Photograph from an automated digital microscope: urine filter membrane, 4× objective. The field of view is about 1.5 mm × 1.1 mm.
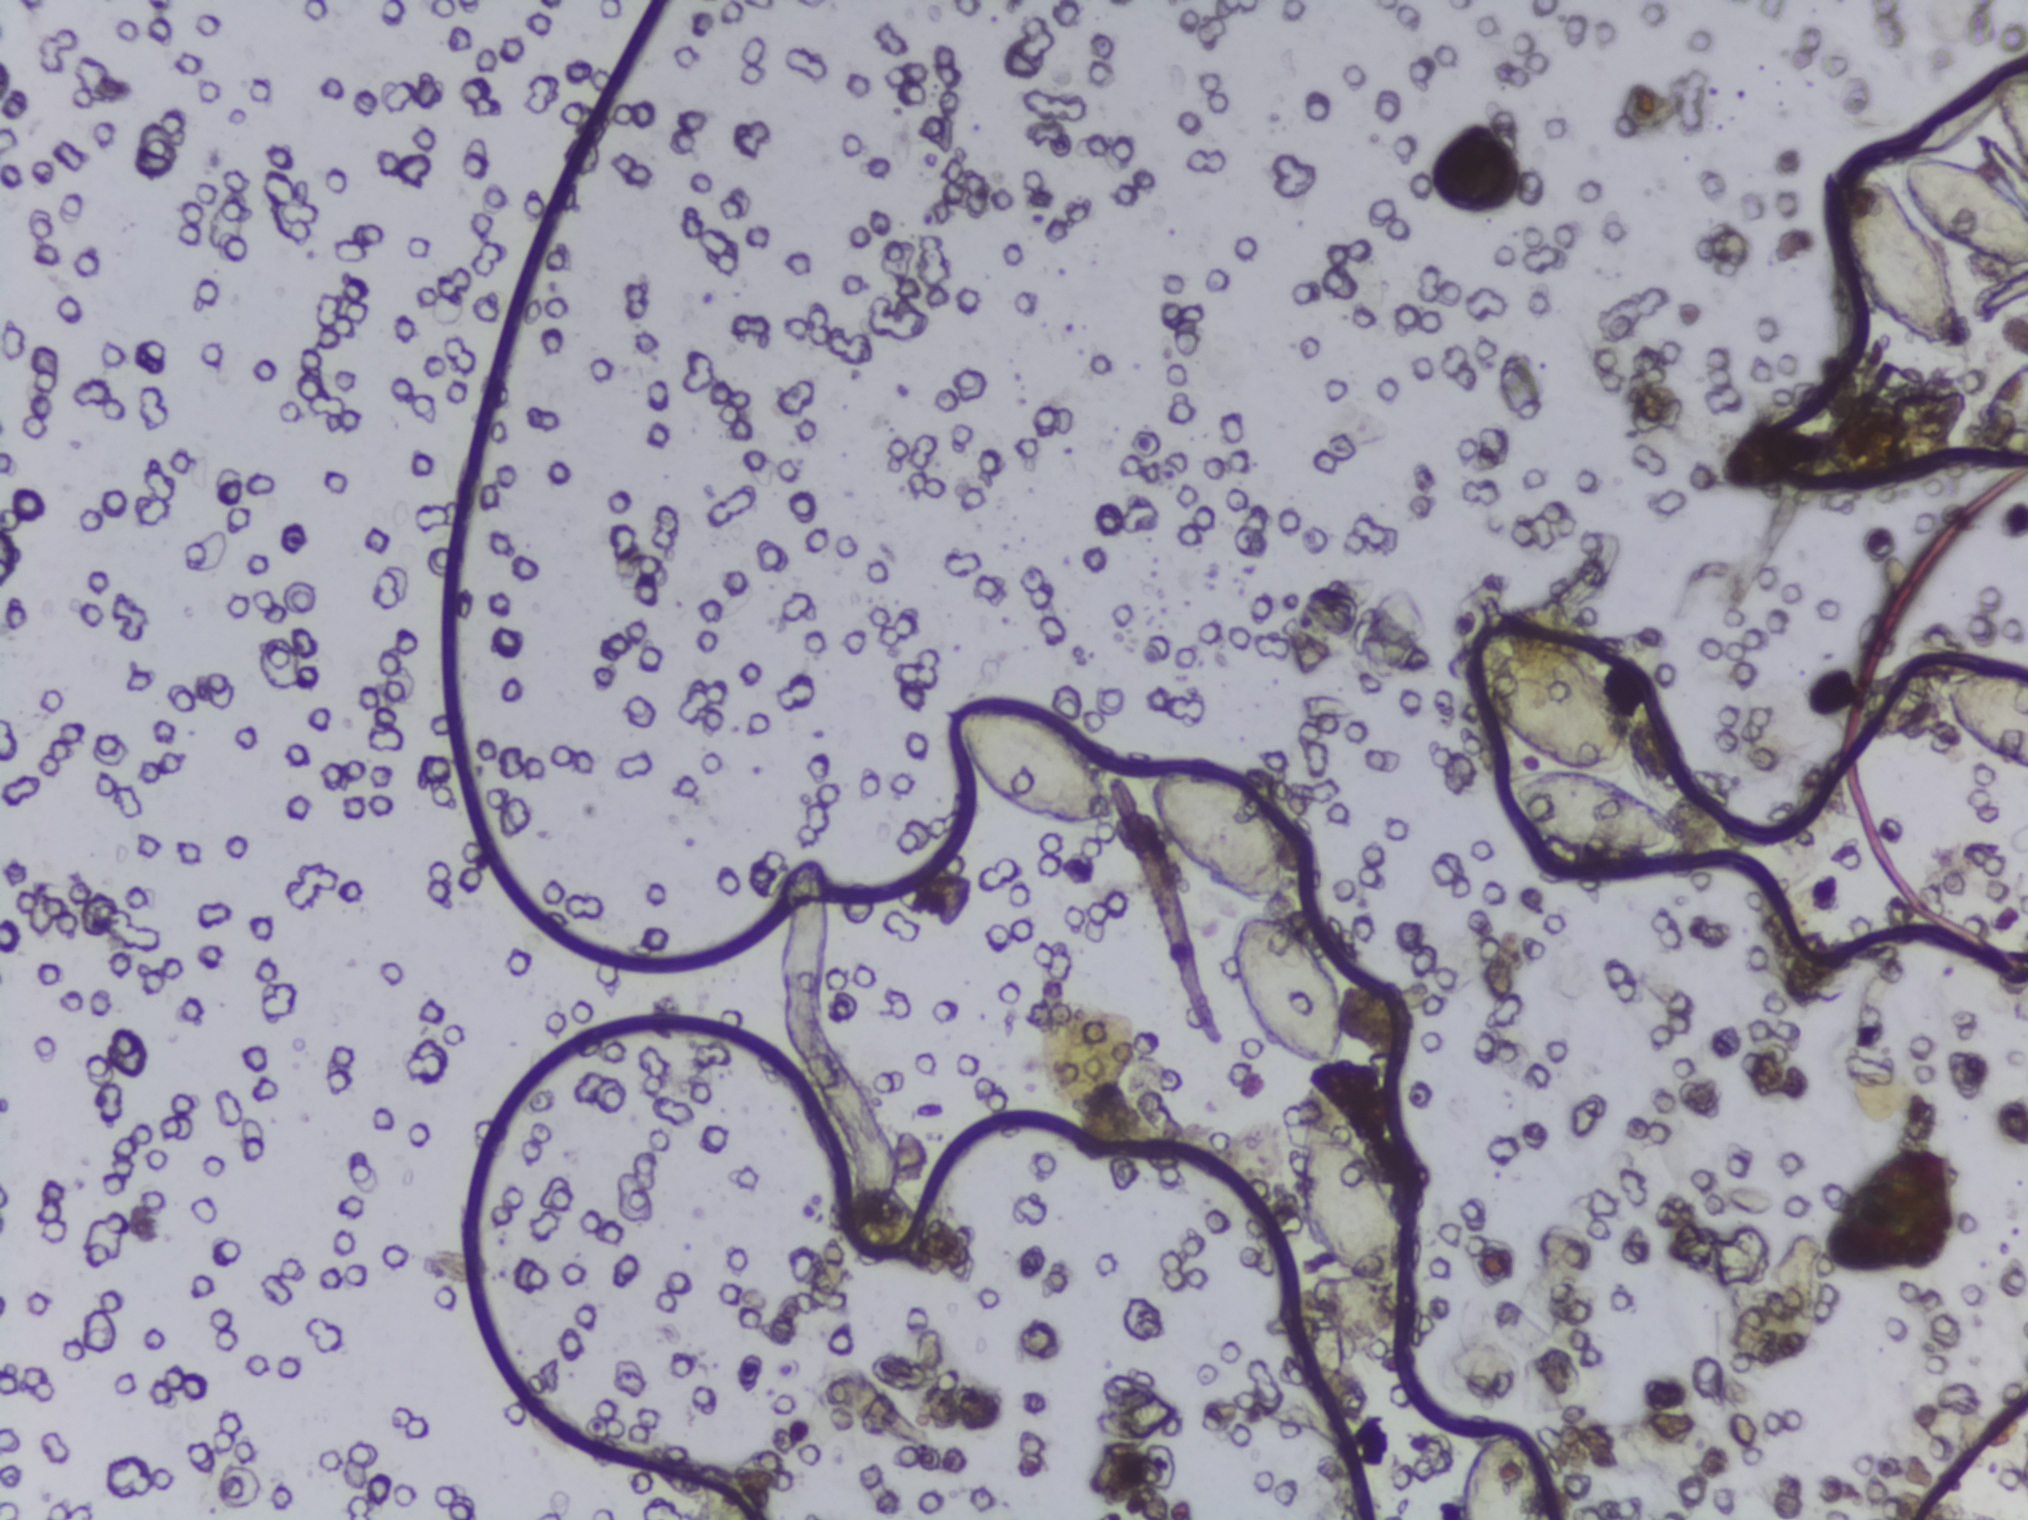
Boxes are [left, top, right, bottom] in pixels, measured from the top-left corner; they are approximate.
Schistosoma eggs, outlined areas: [941, 697, 1119, 830]; [1137, 765, 1290, 902]; [1227, 910, 1343, 1064]; [1295, 1115, 1398, 1286]; [1445, 634, 1679, 857]; [1460, 1422, 1555, 1519] (reaching the bottom edge of the frame); [1824, 159, 1974, 364]; [1899, 152, 2027, 263] (reaching the right edge of the frame); [1939, 672, 2027, 766] (reaching the right edge of the frame); [1973, 356, 2027, 430] (reaching the right edge of the frame); [1991, 72, 2027, 174] (reaching the right edge of the frame). The marked pixels themselves, not the boxes around them, cover about 4.0% of the image. Eggs that touch can end up inside the same outlined area.